Microscope photograph (4× objective) of a membrane that a urine sample was filtered through. The field of view is about 1.5 mm × 1.1 mm.
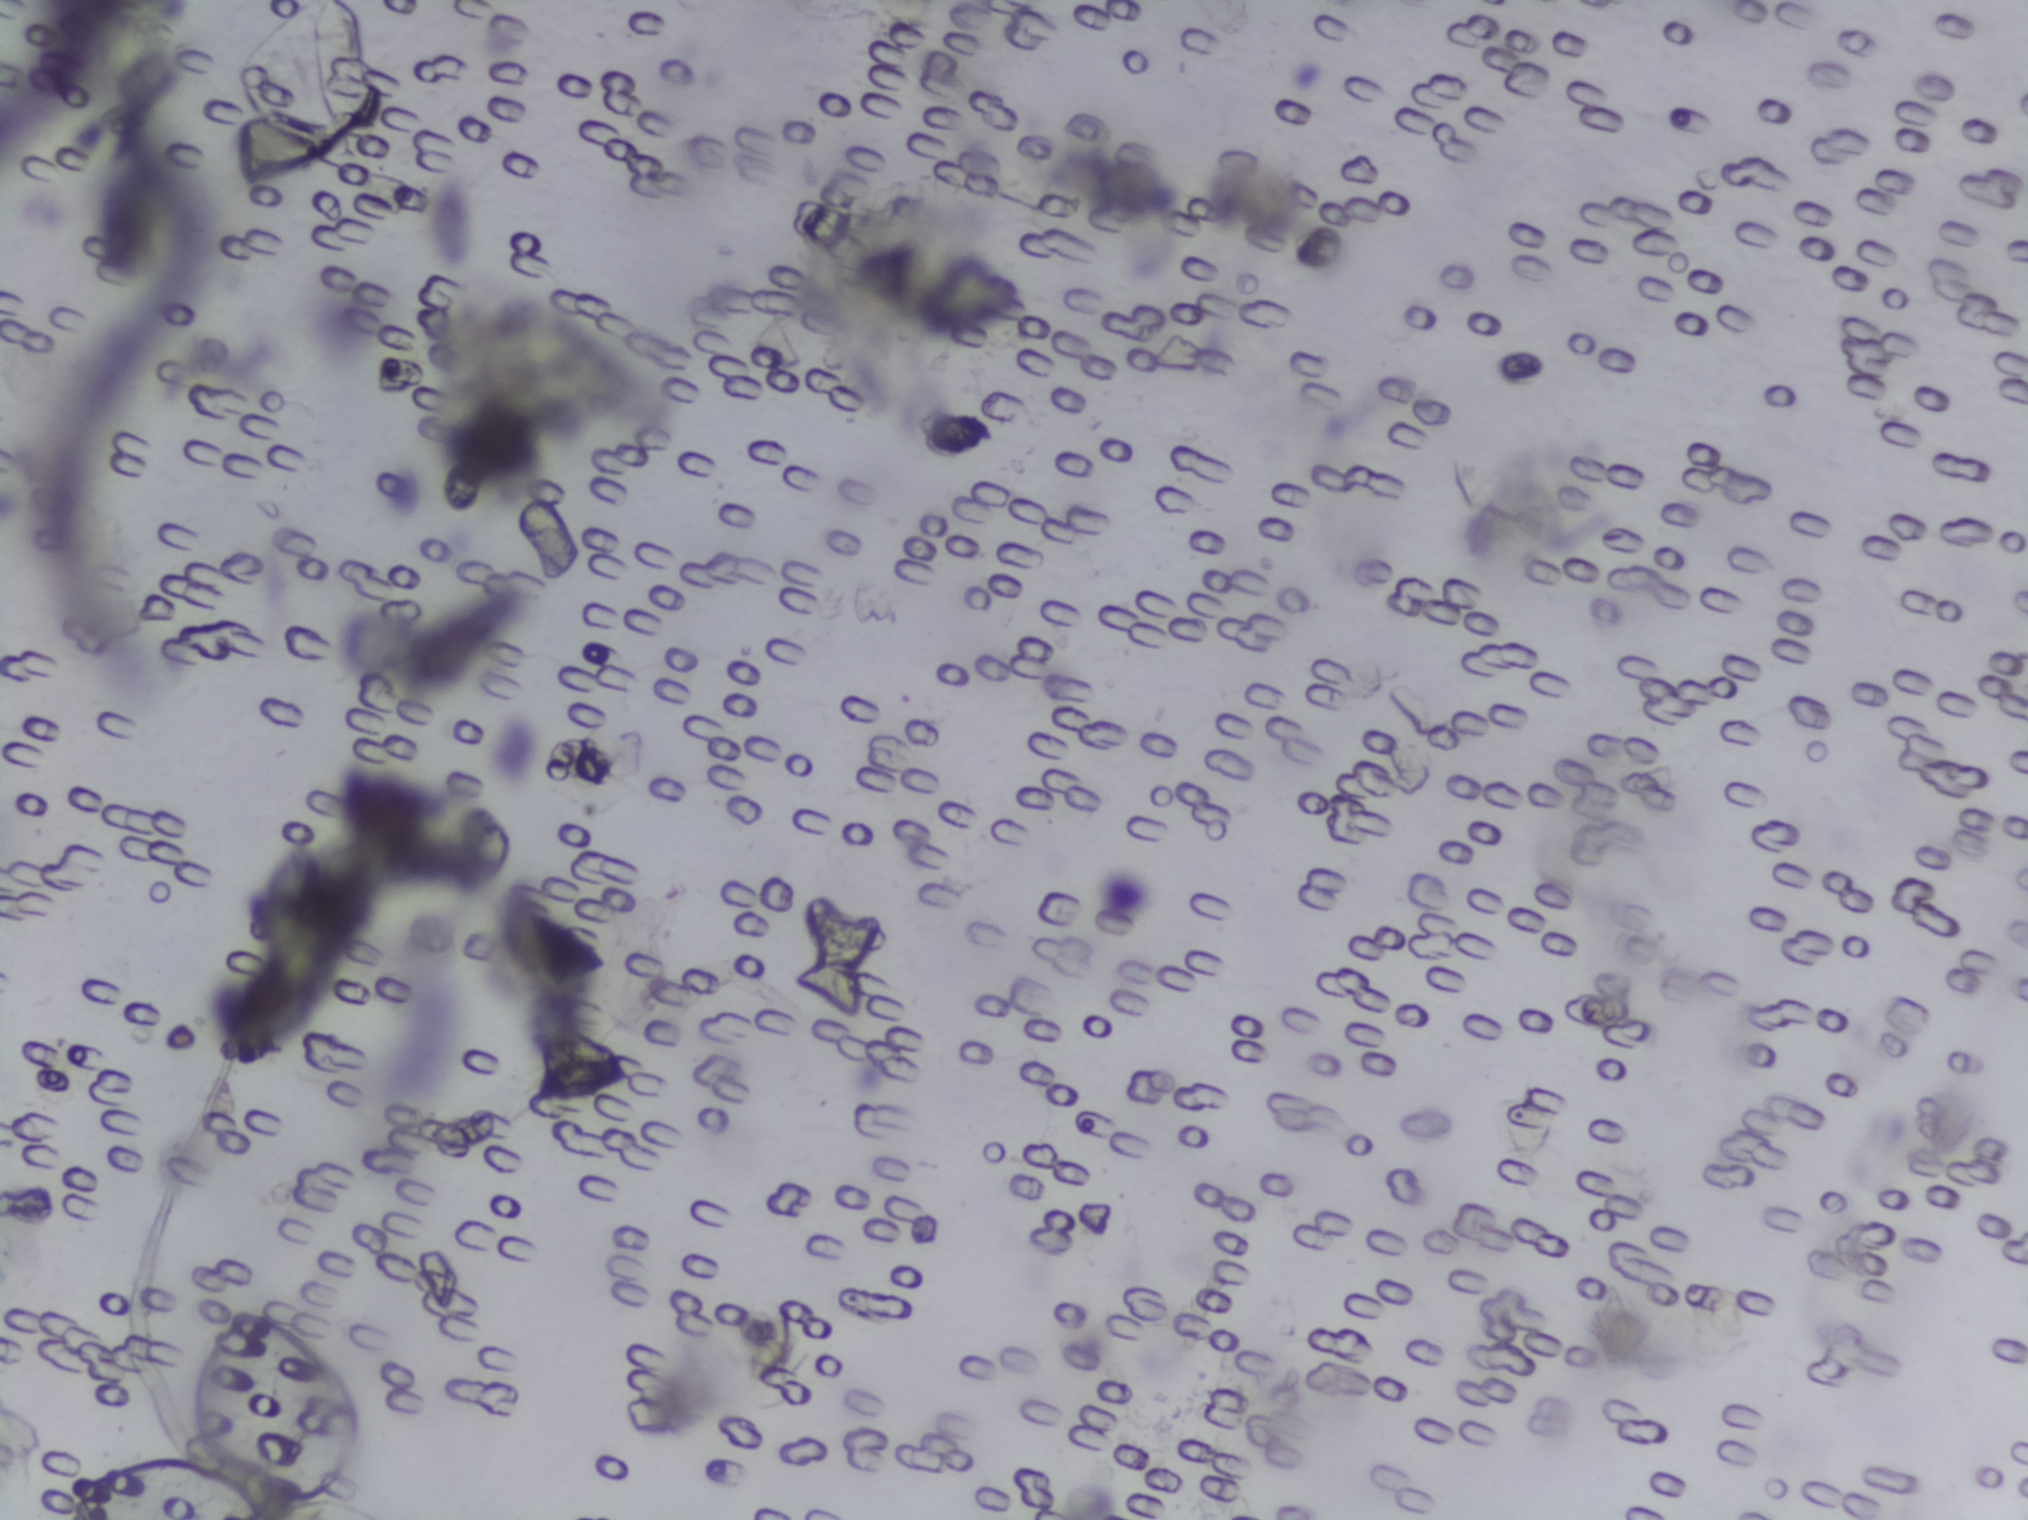
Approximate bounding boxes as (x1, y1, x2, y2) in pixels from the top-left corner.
The expert annotation marks no Schistosoma egg in this field of view.